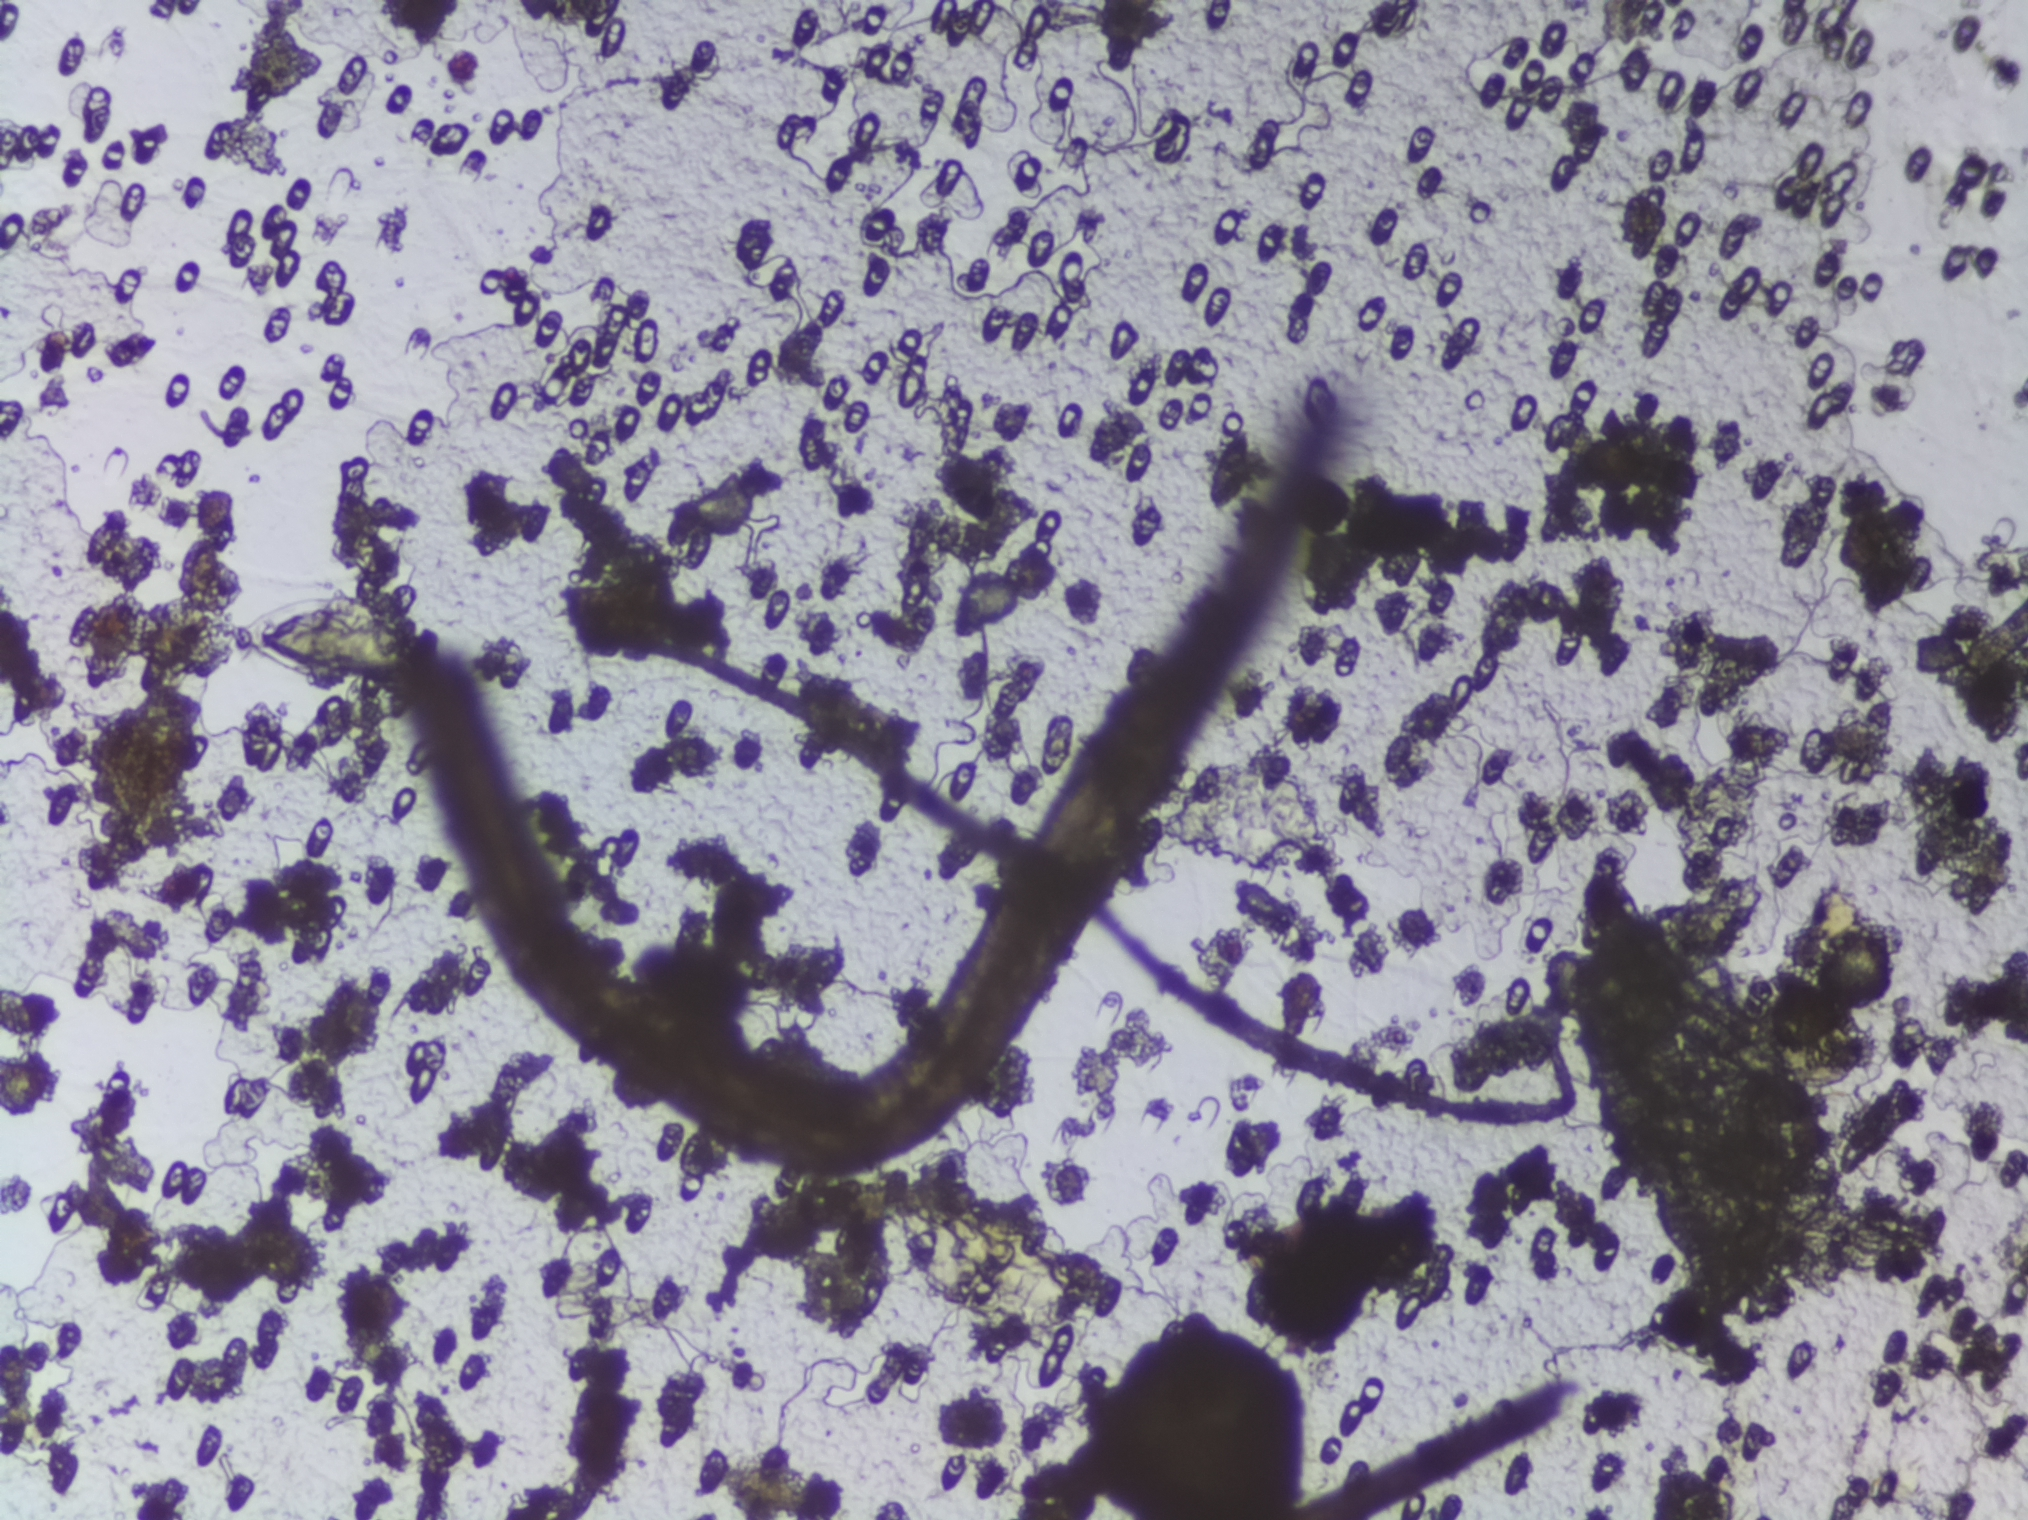
Urine filter membrane photographed through a 4× microscope objective. Field of view: about 1.5 mm wide and 1.1 mm high.
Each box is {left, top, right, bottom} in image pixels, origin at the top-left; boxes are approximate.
Schistosoma eggs are outlined in the expert annotation at {239, 597, 420, 682}. A single outlined area may contain several eggs.